Photograph from an automated digital microscope: urine filter membrane, 4× objective.
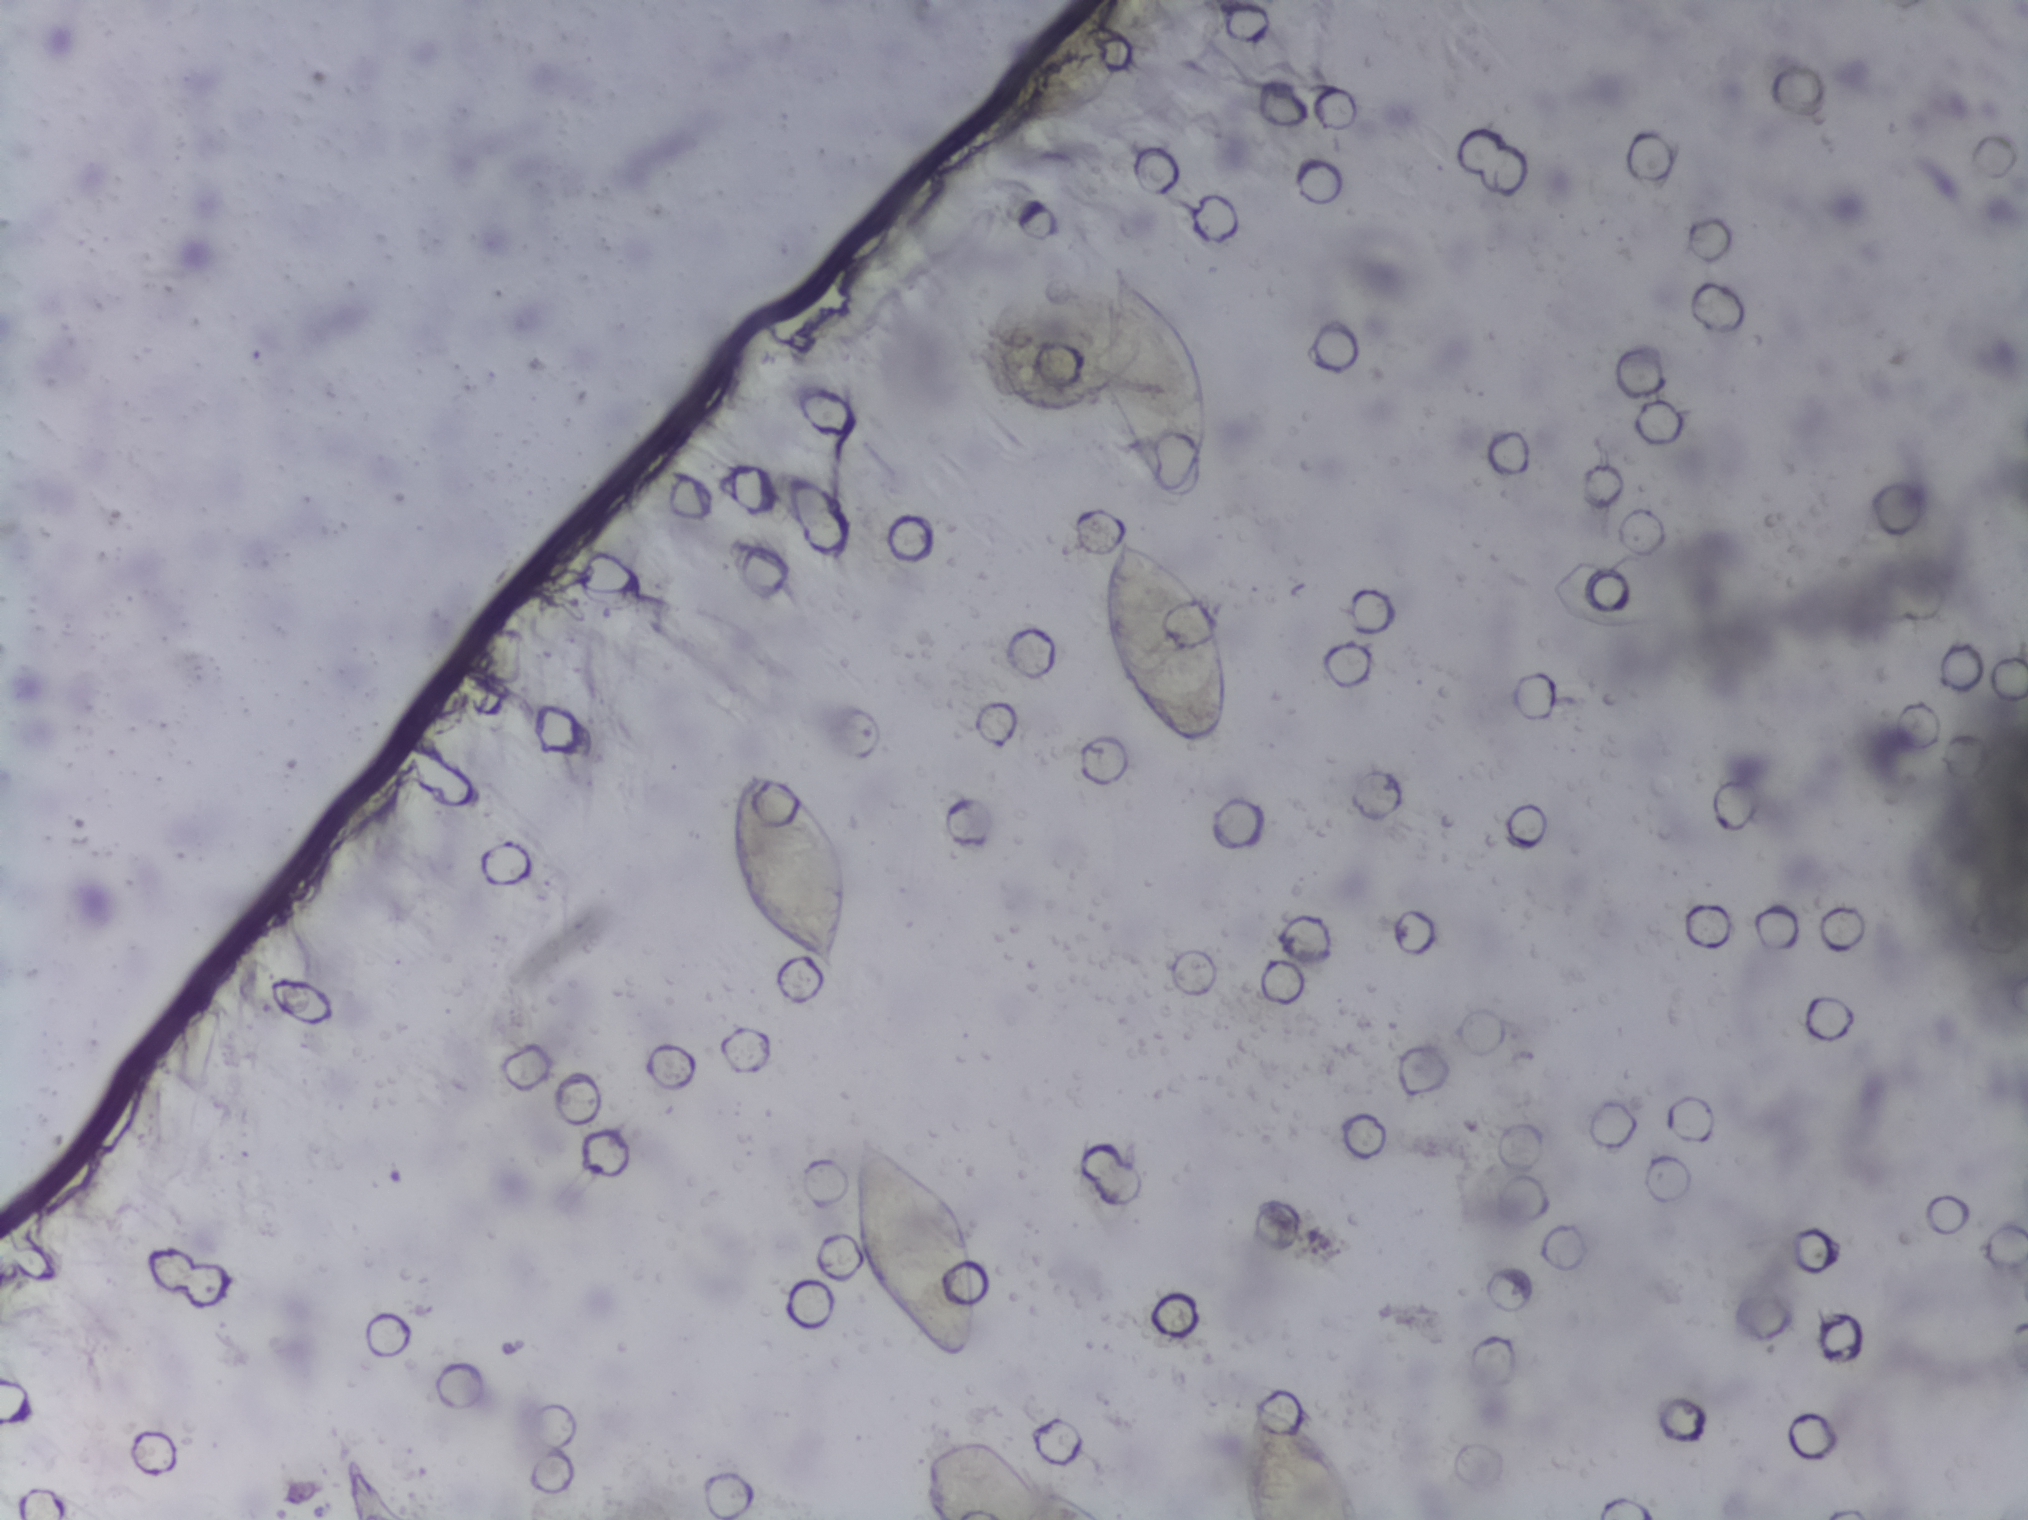
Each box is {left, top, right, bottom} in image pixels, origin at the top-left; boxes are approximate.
Five areas of this image are outlined as Schistosoma eggs, from left to right: {733, 772, 858, 984}; {851, 1127, 983, 1366}; {1086, 256, 1213, 500}; {1101, 527, 1233, 755}; {1231, 1389, 1368, 1519} (reaching the bottom edge of the frame). An outlined area can hold more than one egg. Any one outlined egg may, rarely, be S. mansoni rather than S. haematobium.